Urine filtration membrane under a 4× objective, photographed by an automated digital microscope.
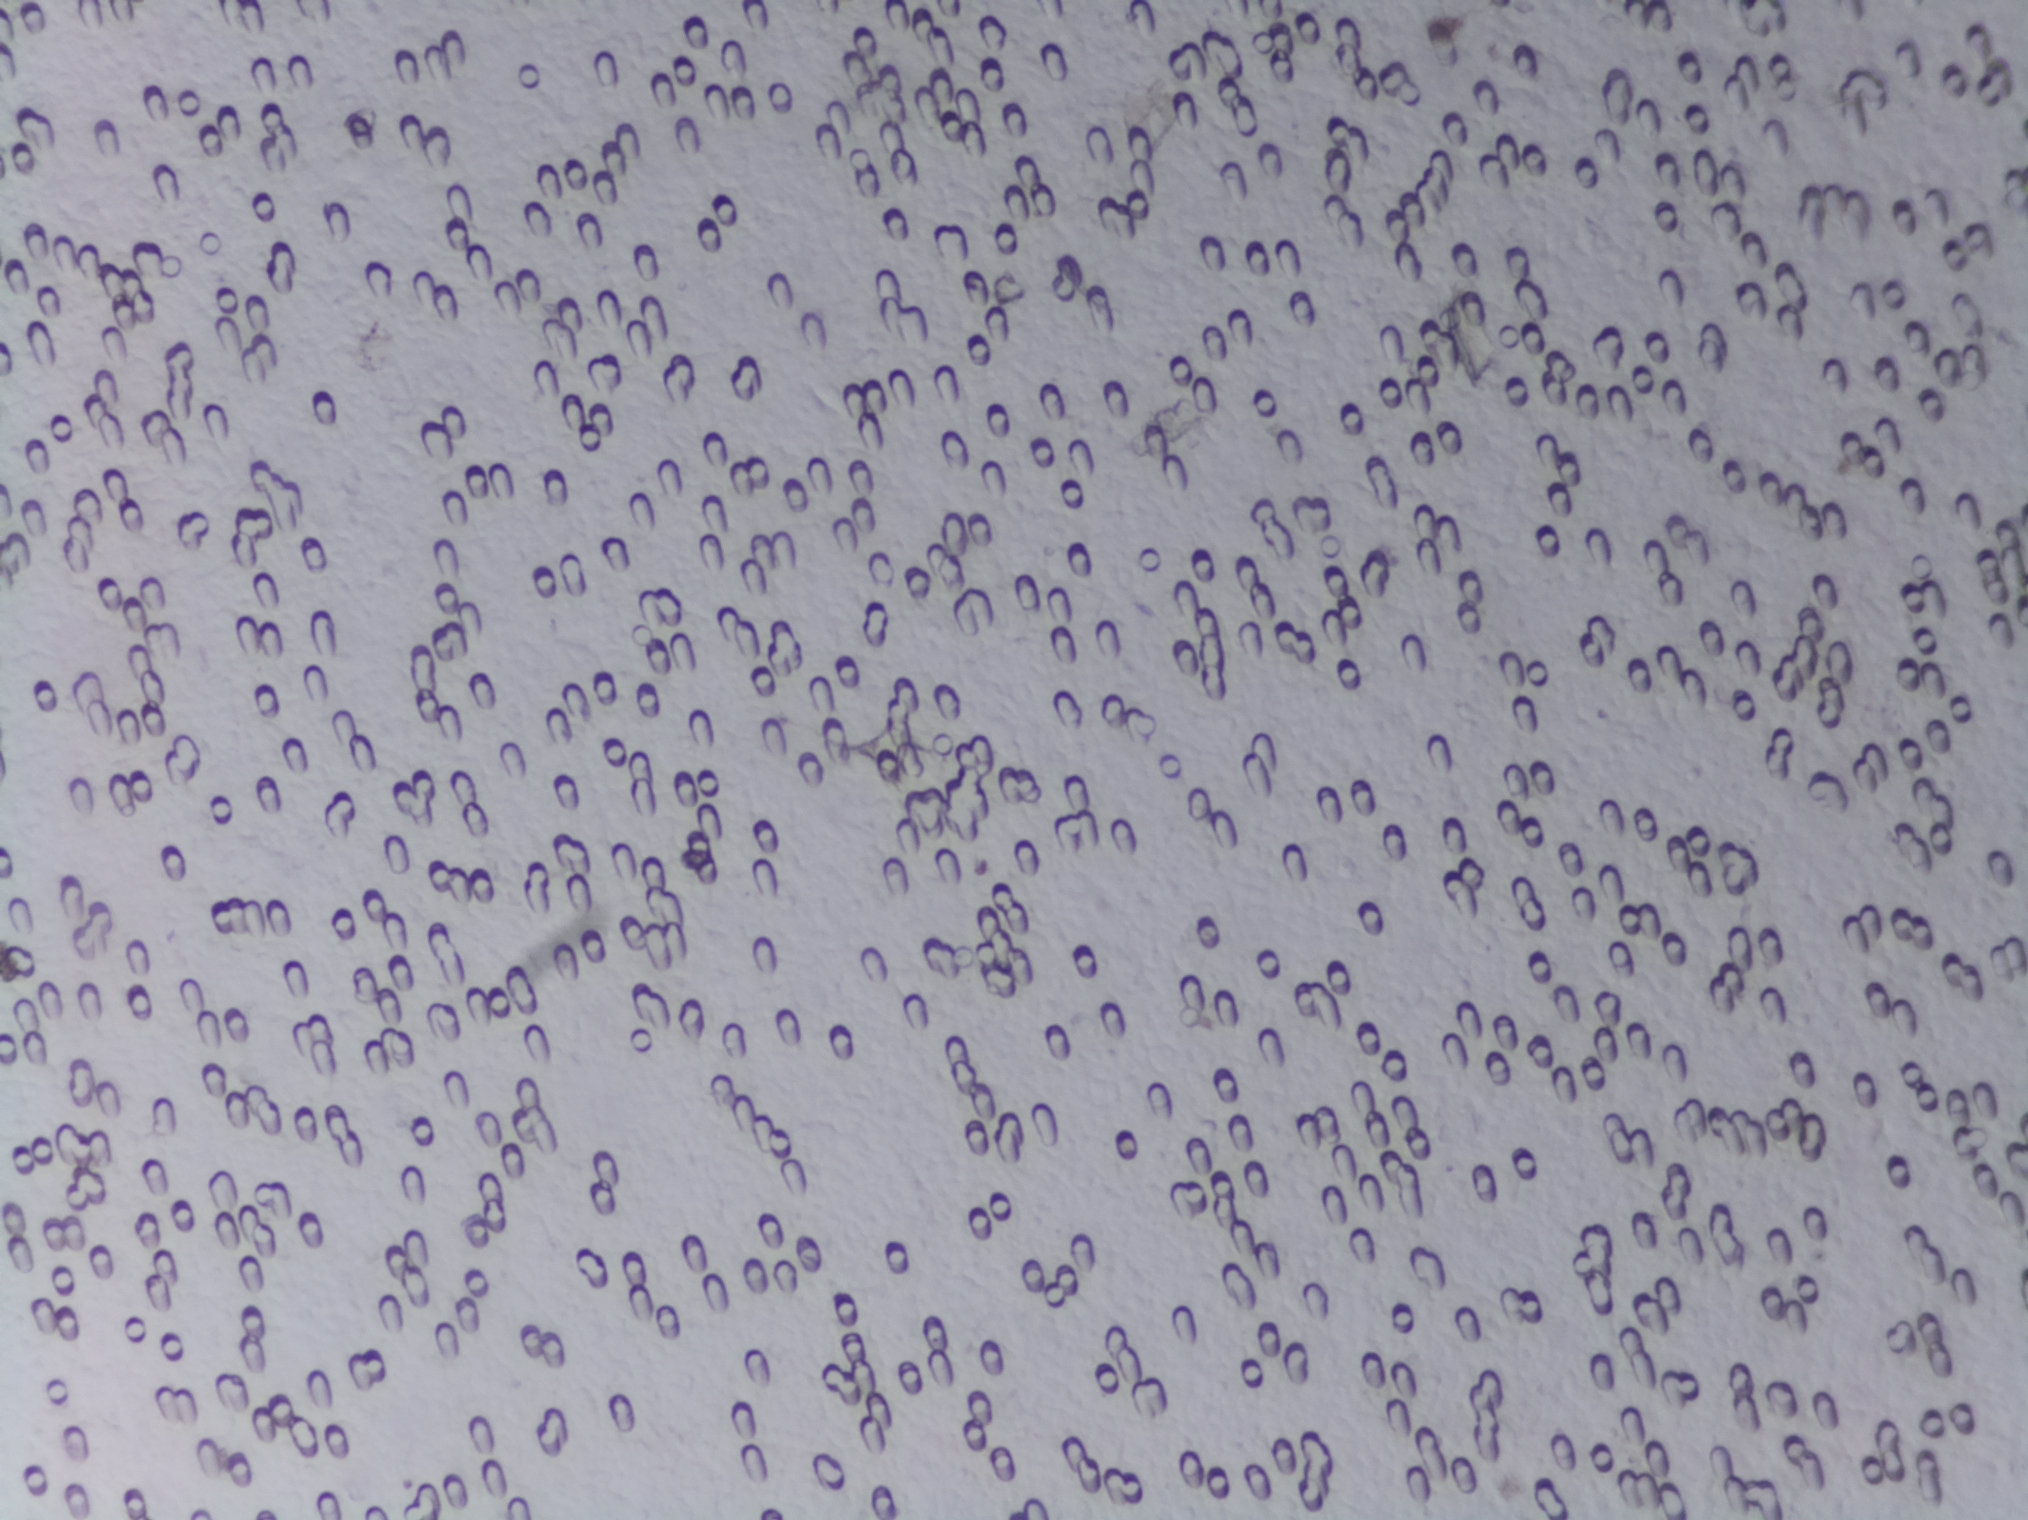
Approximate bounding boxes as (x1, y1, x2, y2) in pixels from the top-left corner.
The expert annotation outlines no Schistosoma egg in this image.